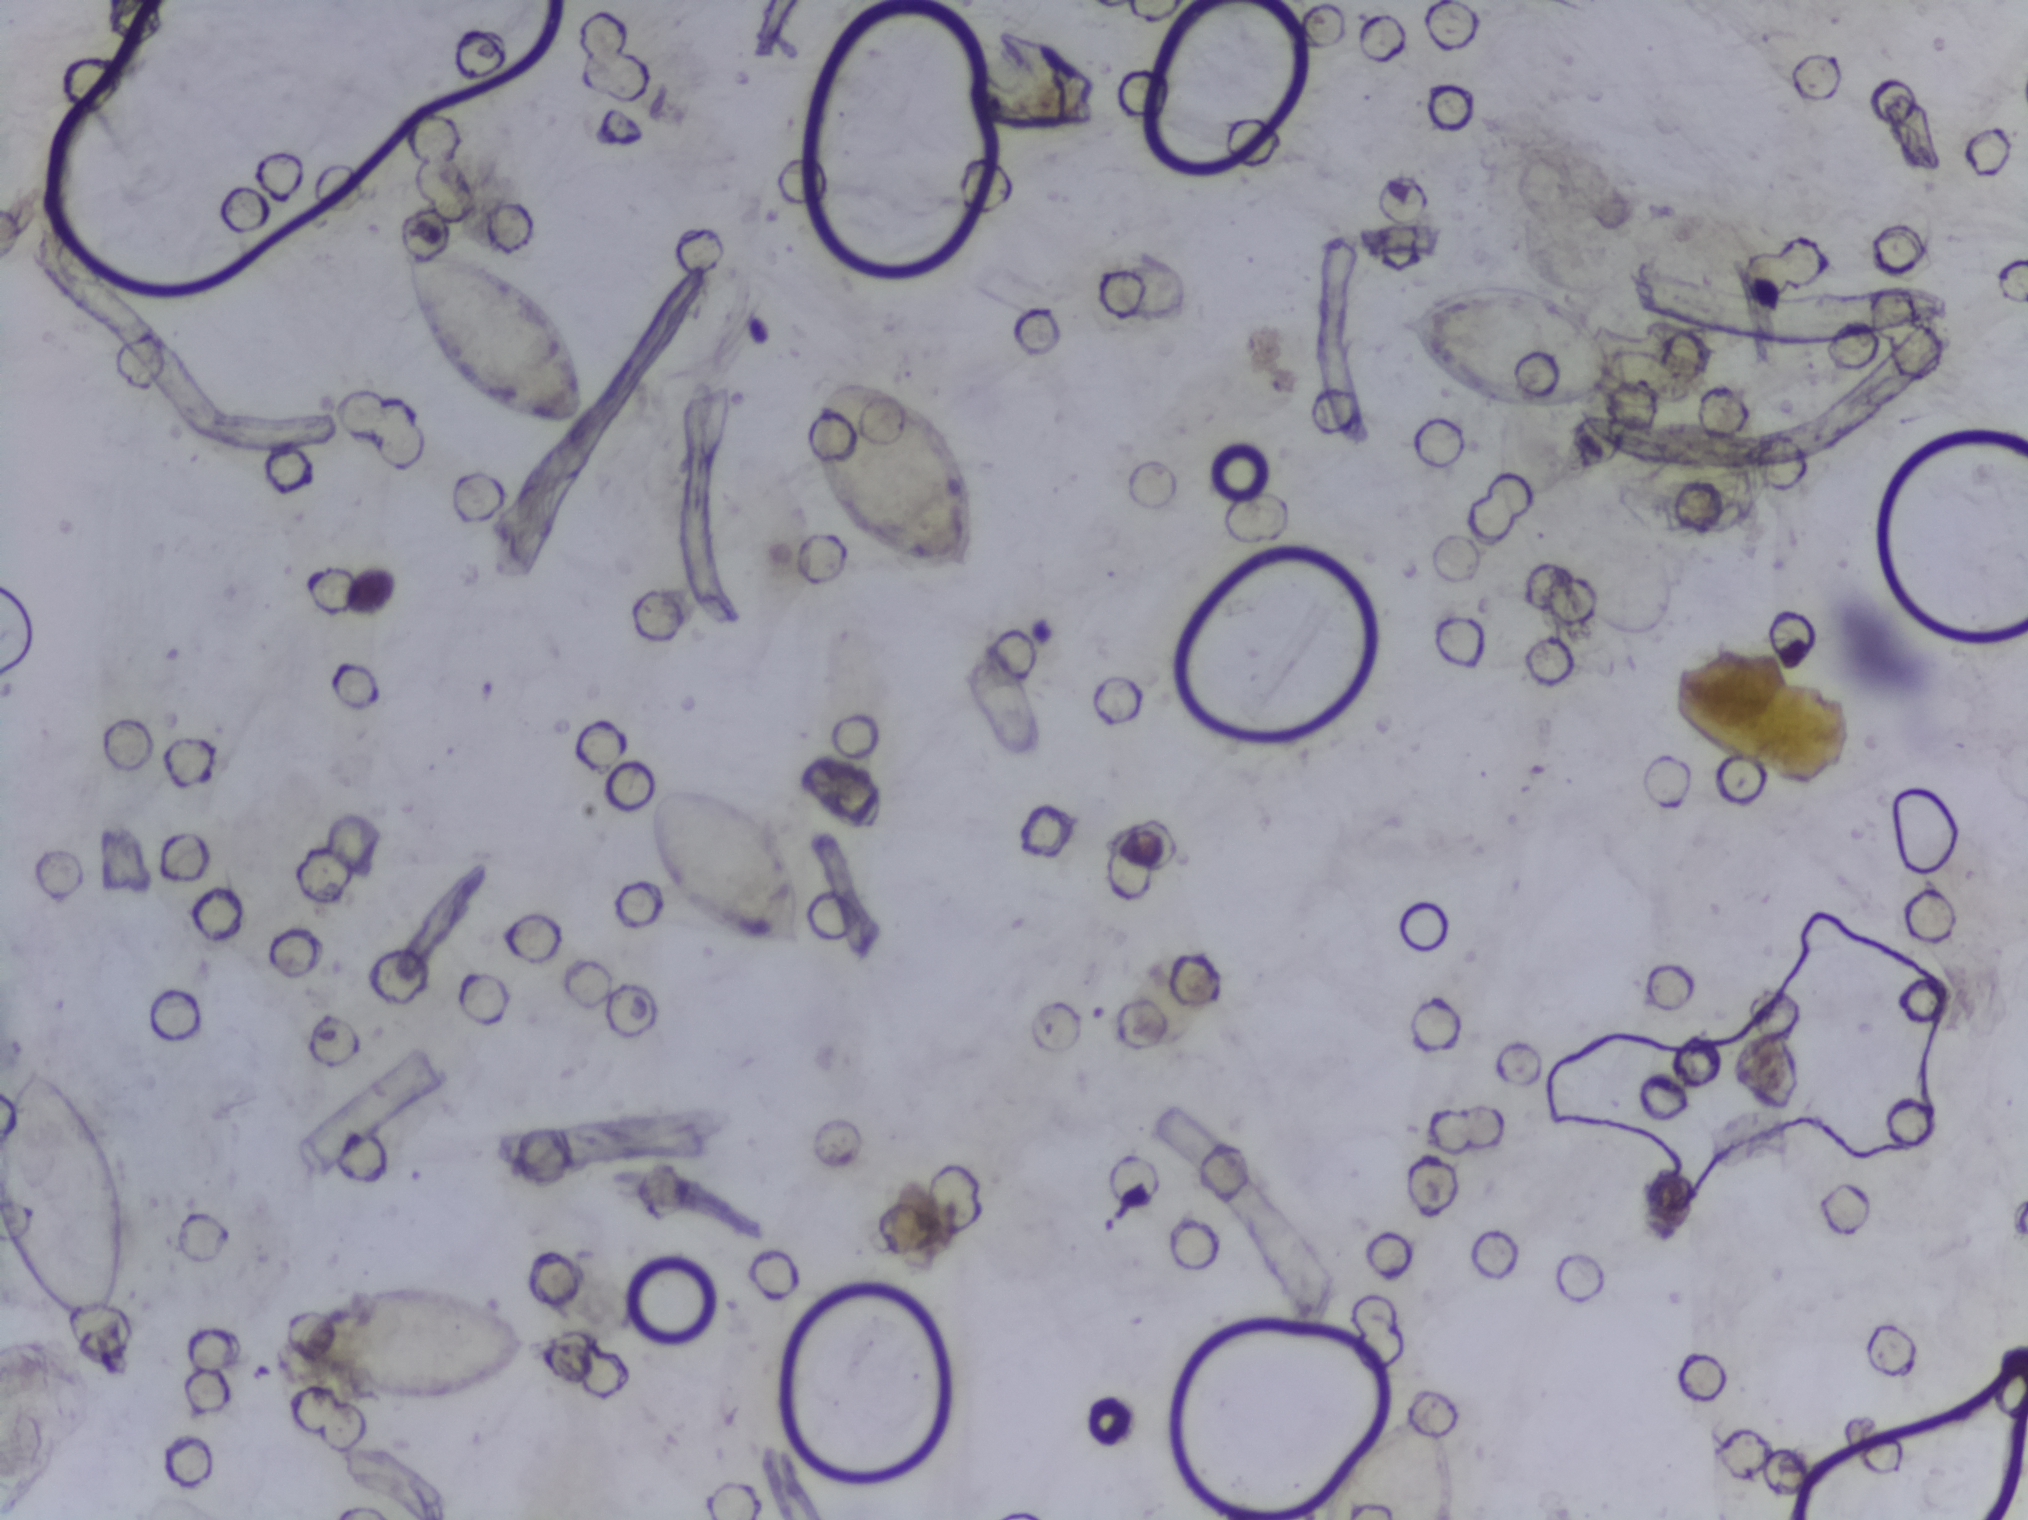
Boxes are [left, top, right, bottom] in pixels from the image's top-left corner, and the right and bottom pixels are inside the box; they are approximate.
{"schistosoma_egg_areas_xyxy_px": [[0, 1064, 130, 1333], [275, 1282, 538, 1399], [397, 243, 590, 429], [649, 786, 806, 957], [809, 374, 982, 585], [1307, 1389, 1465, 1519], [1391, 281, 1618, 411]]} Area 1 reaches the left edge of the frame. Area 6 reaches the bottom edge of the frame.
An outlined area can hold more than one egg.
Microscope photograph (4× objective) of a membrane that a urine sample was filtered through.